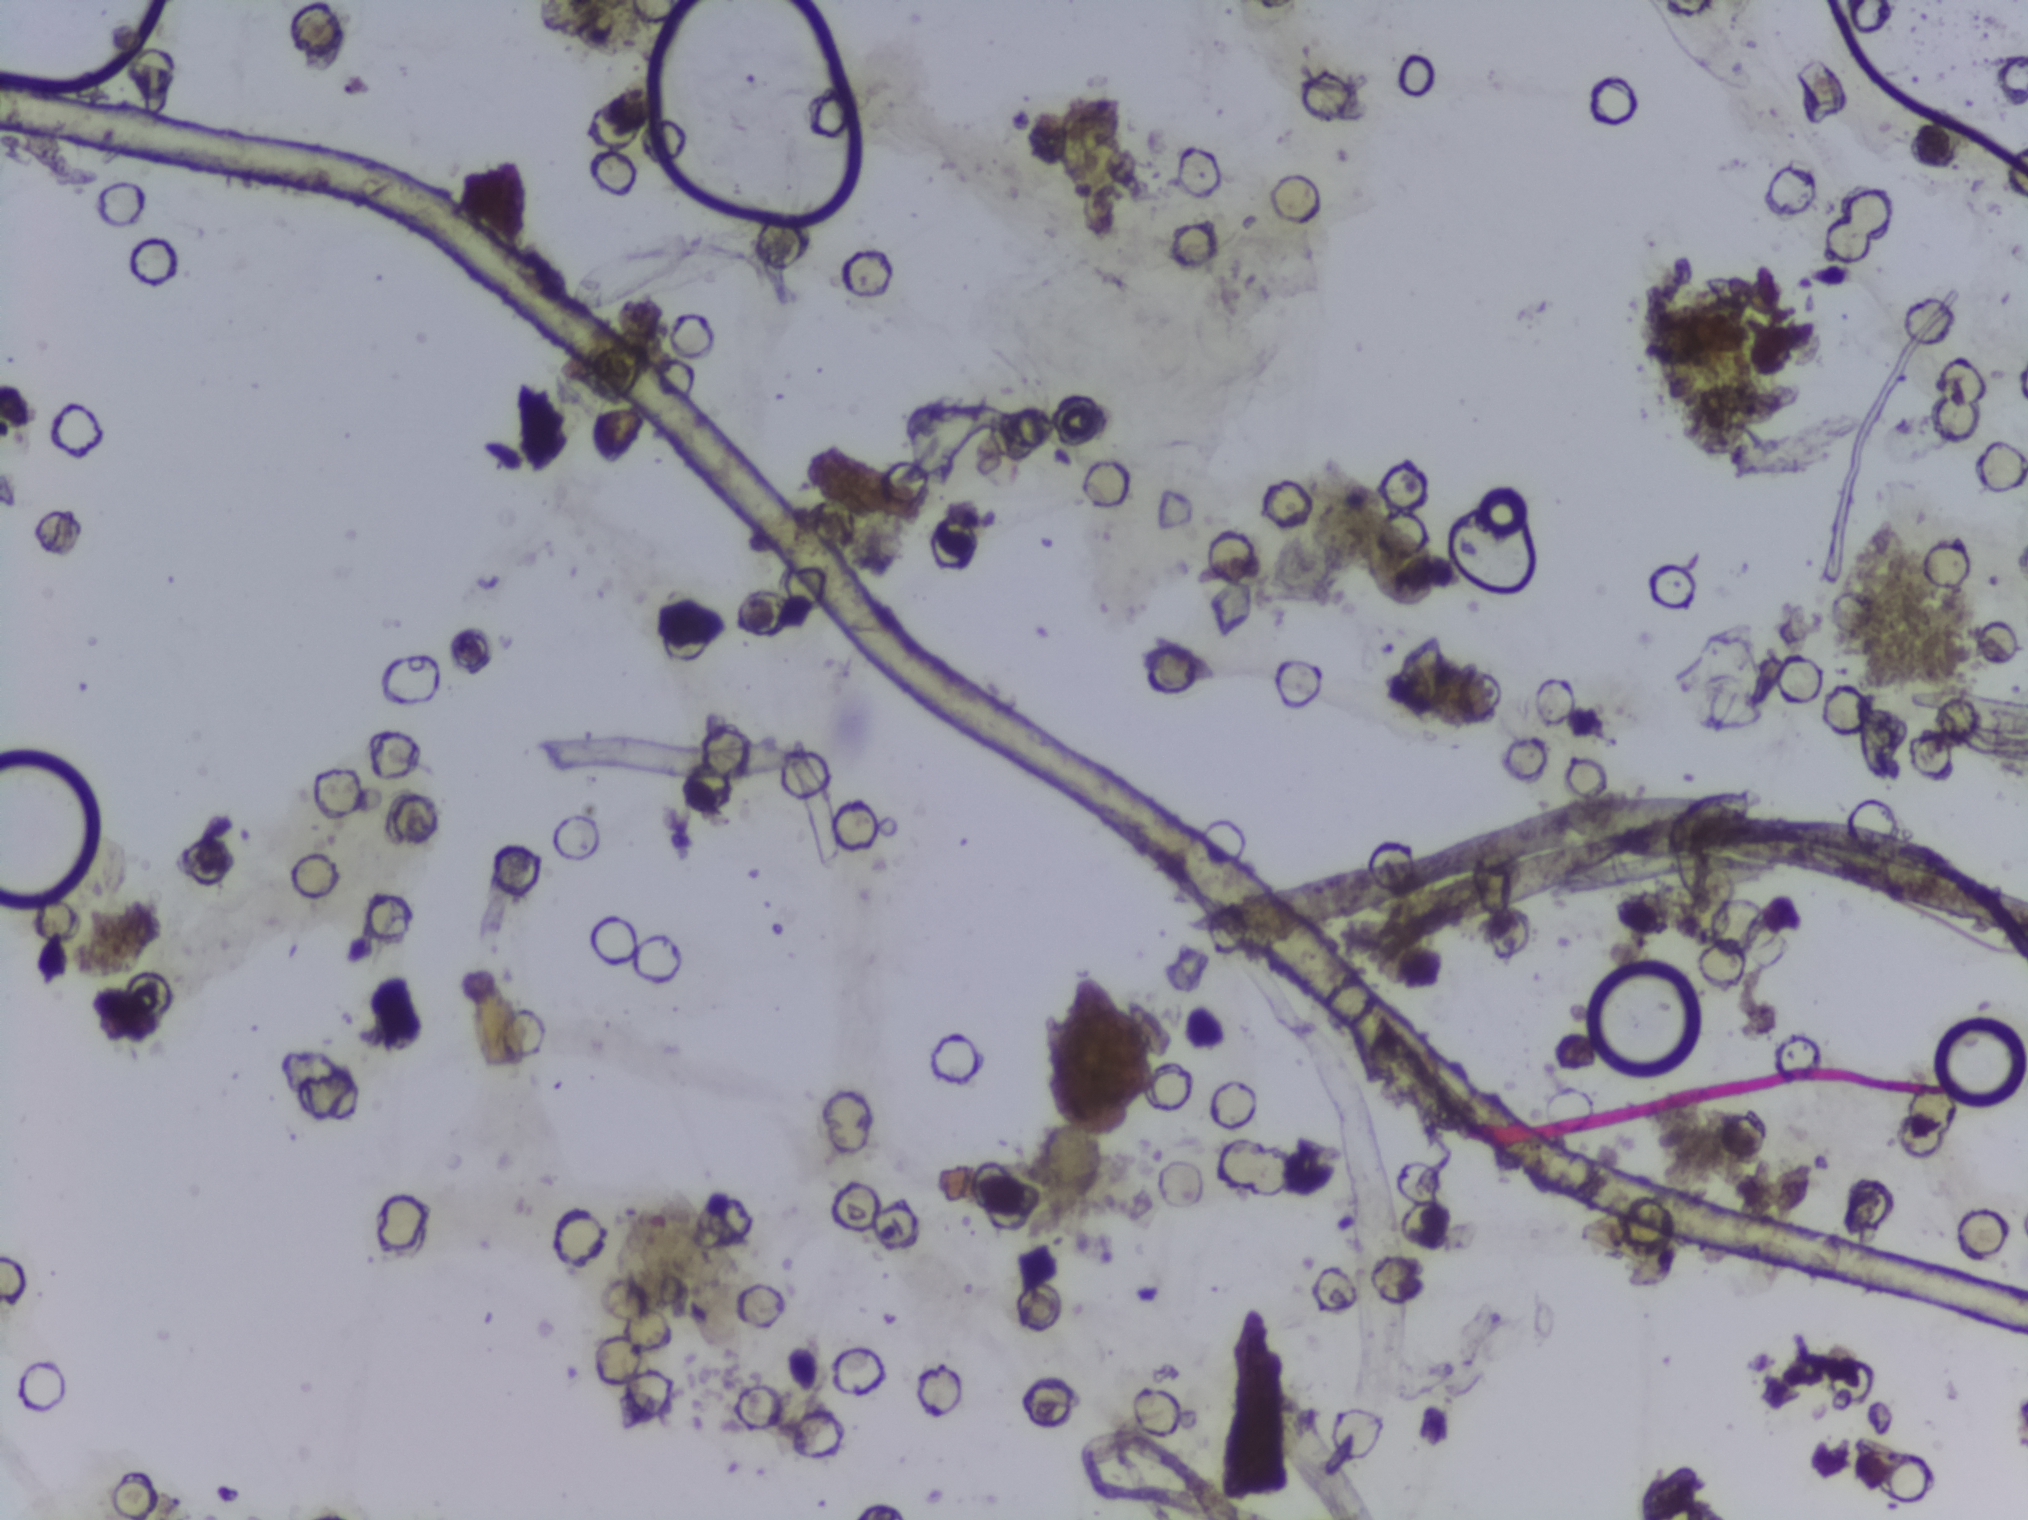
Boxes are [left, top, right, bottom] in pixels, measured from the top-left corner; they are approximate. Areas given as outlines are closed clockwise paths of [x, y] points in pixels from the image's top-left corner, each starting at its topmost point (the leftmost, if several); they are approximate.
Schistosoma eggs: none outlined.
Urine filter membrane photographed through a 4× microscope objective. The image covers about 1.5 × 1.1 mm of the membrane.